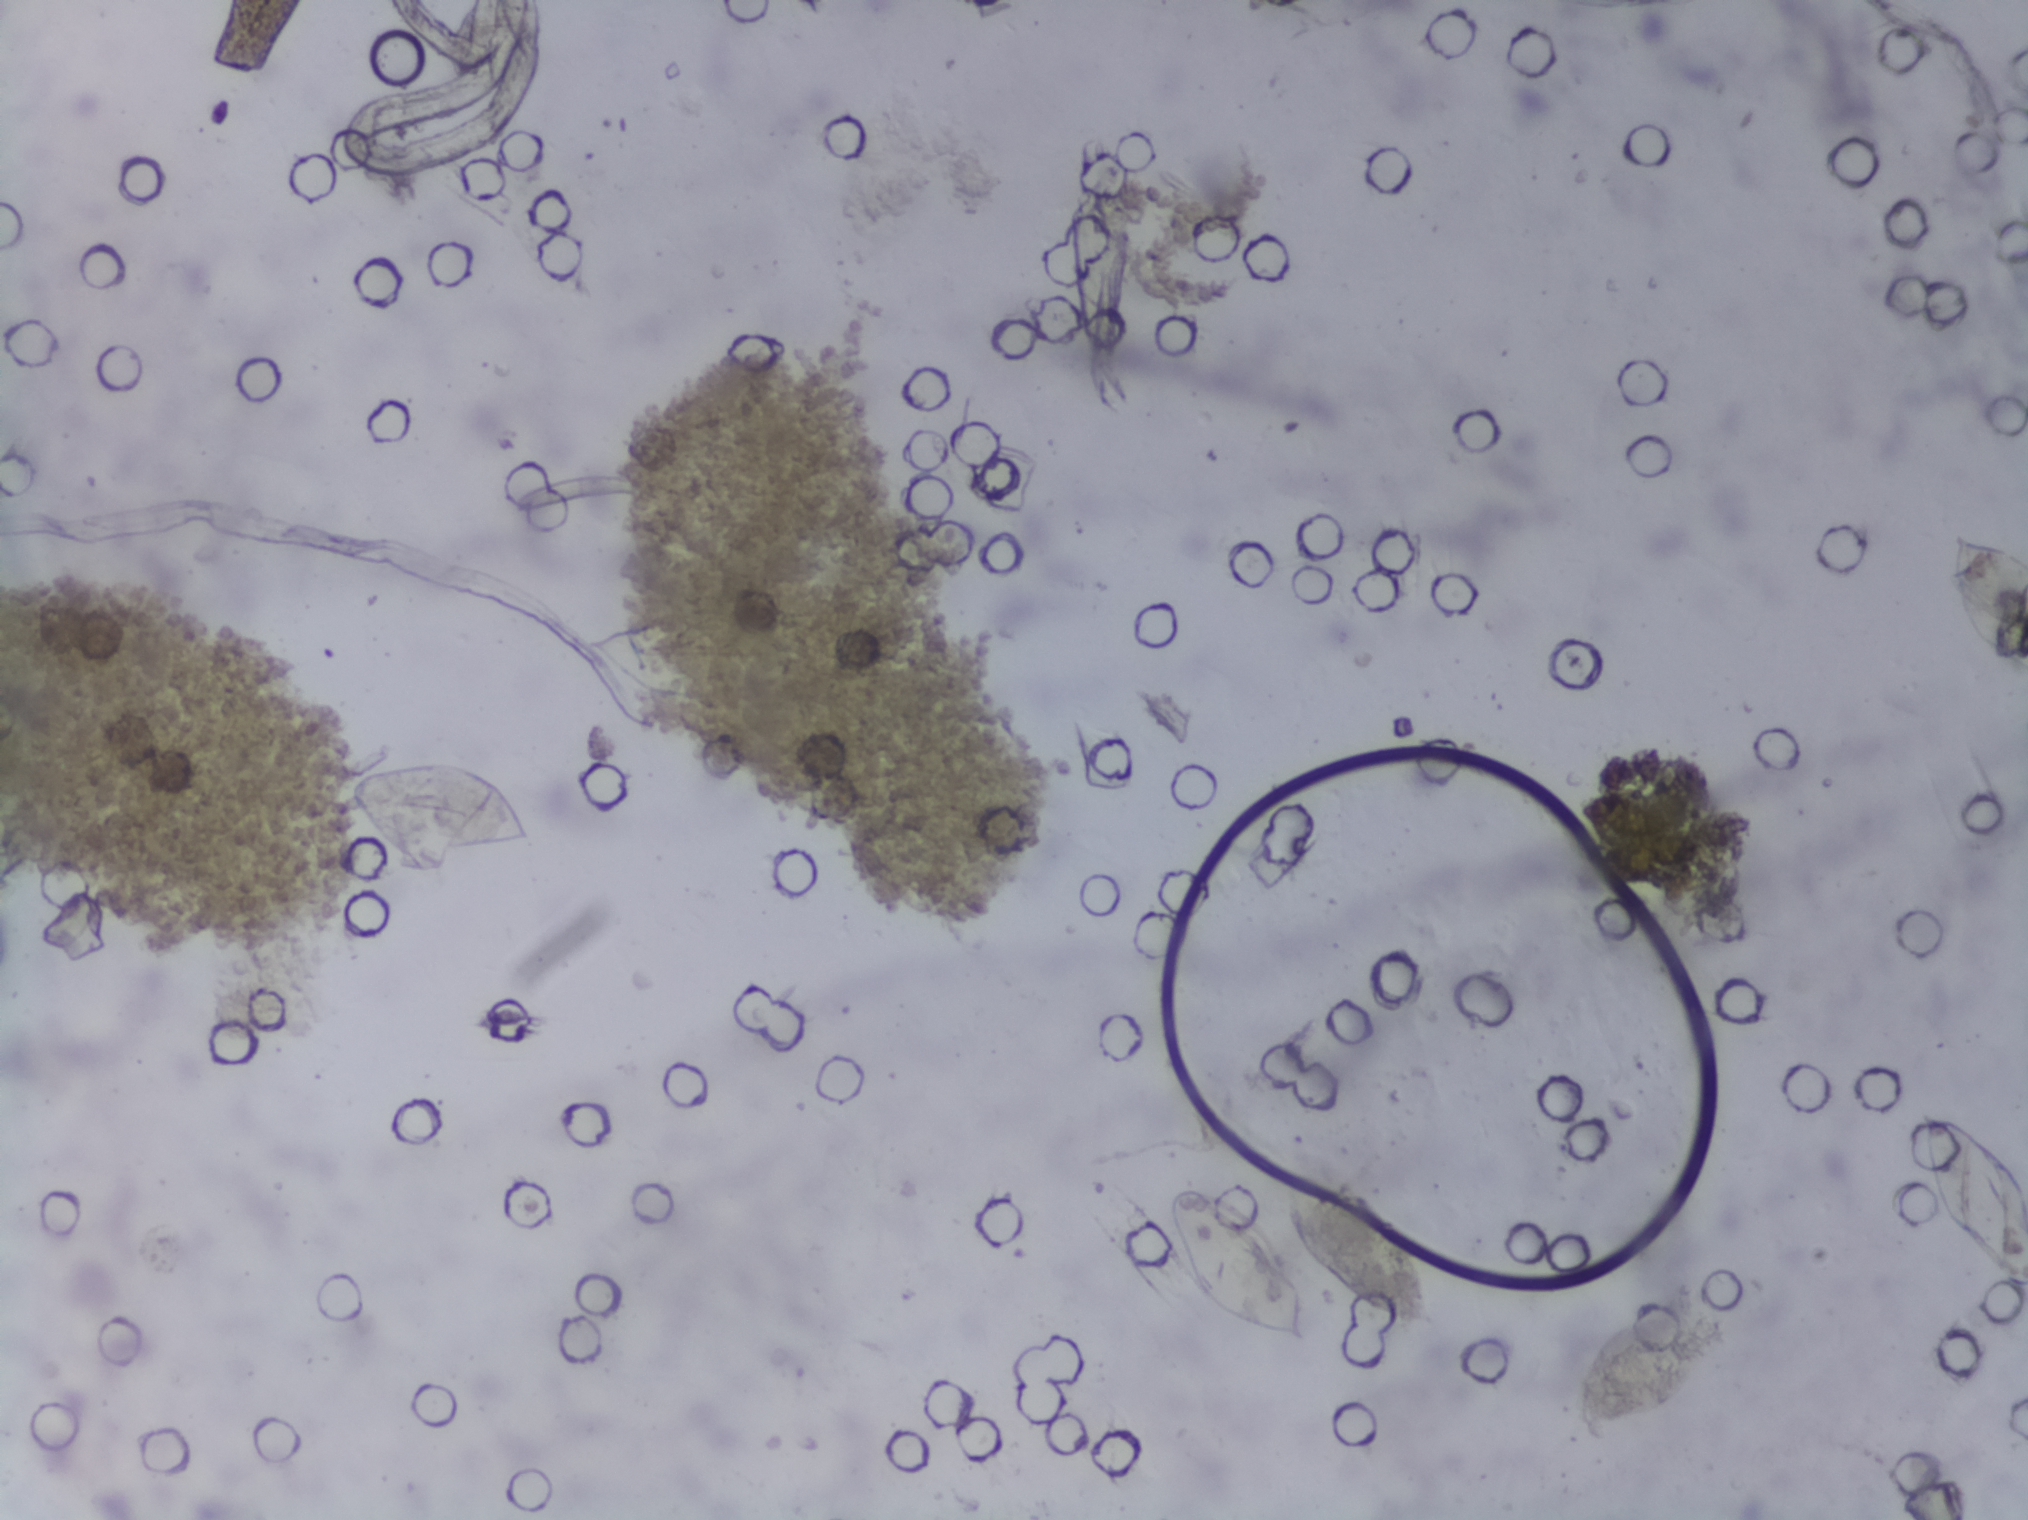
Photograph from an automated digital microscope: urine filter membrane, 4× objective.
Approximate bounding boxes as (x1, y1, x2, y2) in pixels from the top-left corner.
Schistosoma eggs are outlined in five areas of this image, listed from left to right: (339, 757, 535, 865); (1164, 1183, 1314, 1347); (1291, 1178, 1431, 1326); (1920, 1107, 2027, 1289) (reaching the right edge of the frame); (1946, 528, 2027, 669) (reaching the right edge of the frame). A single outlined area may contain several eggs.